Photograph from an automated digital microscope: urine filter membrane, 4× objective.
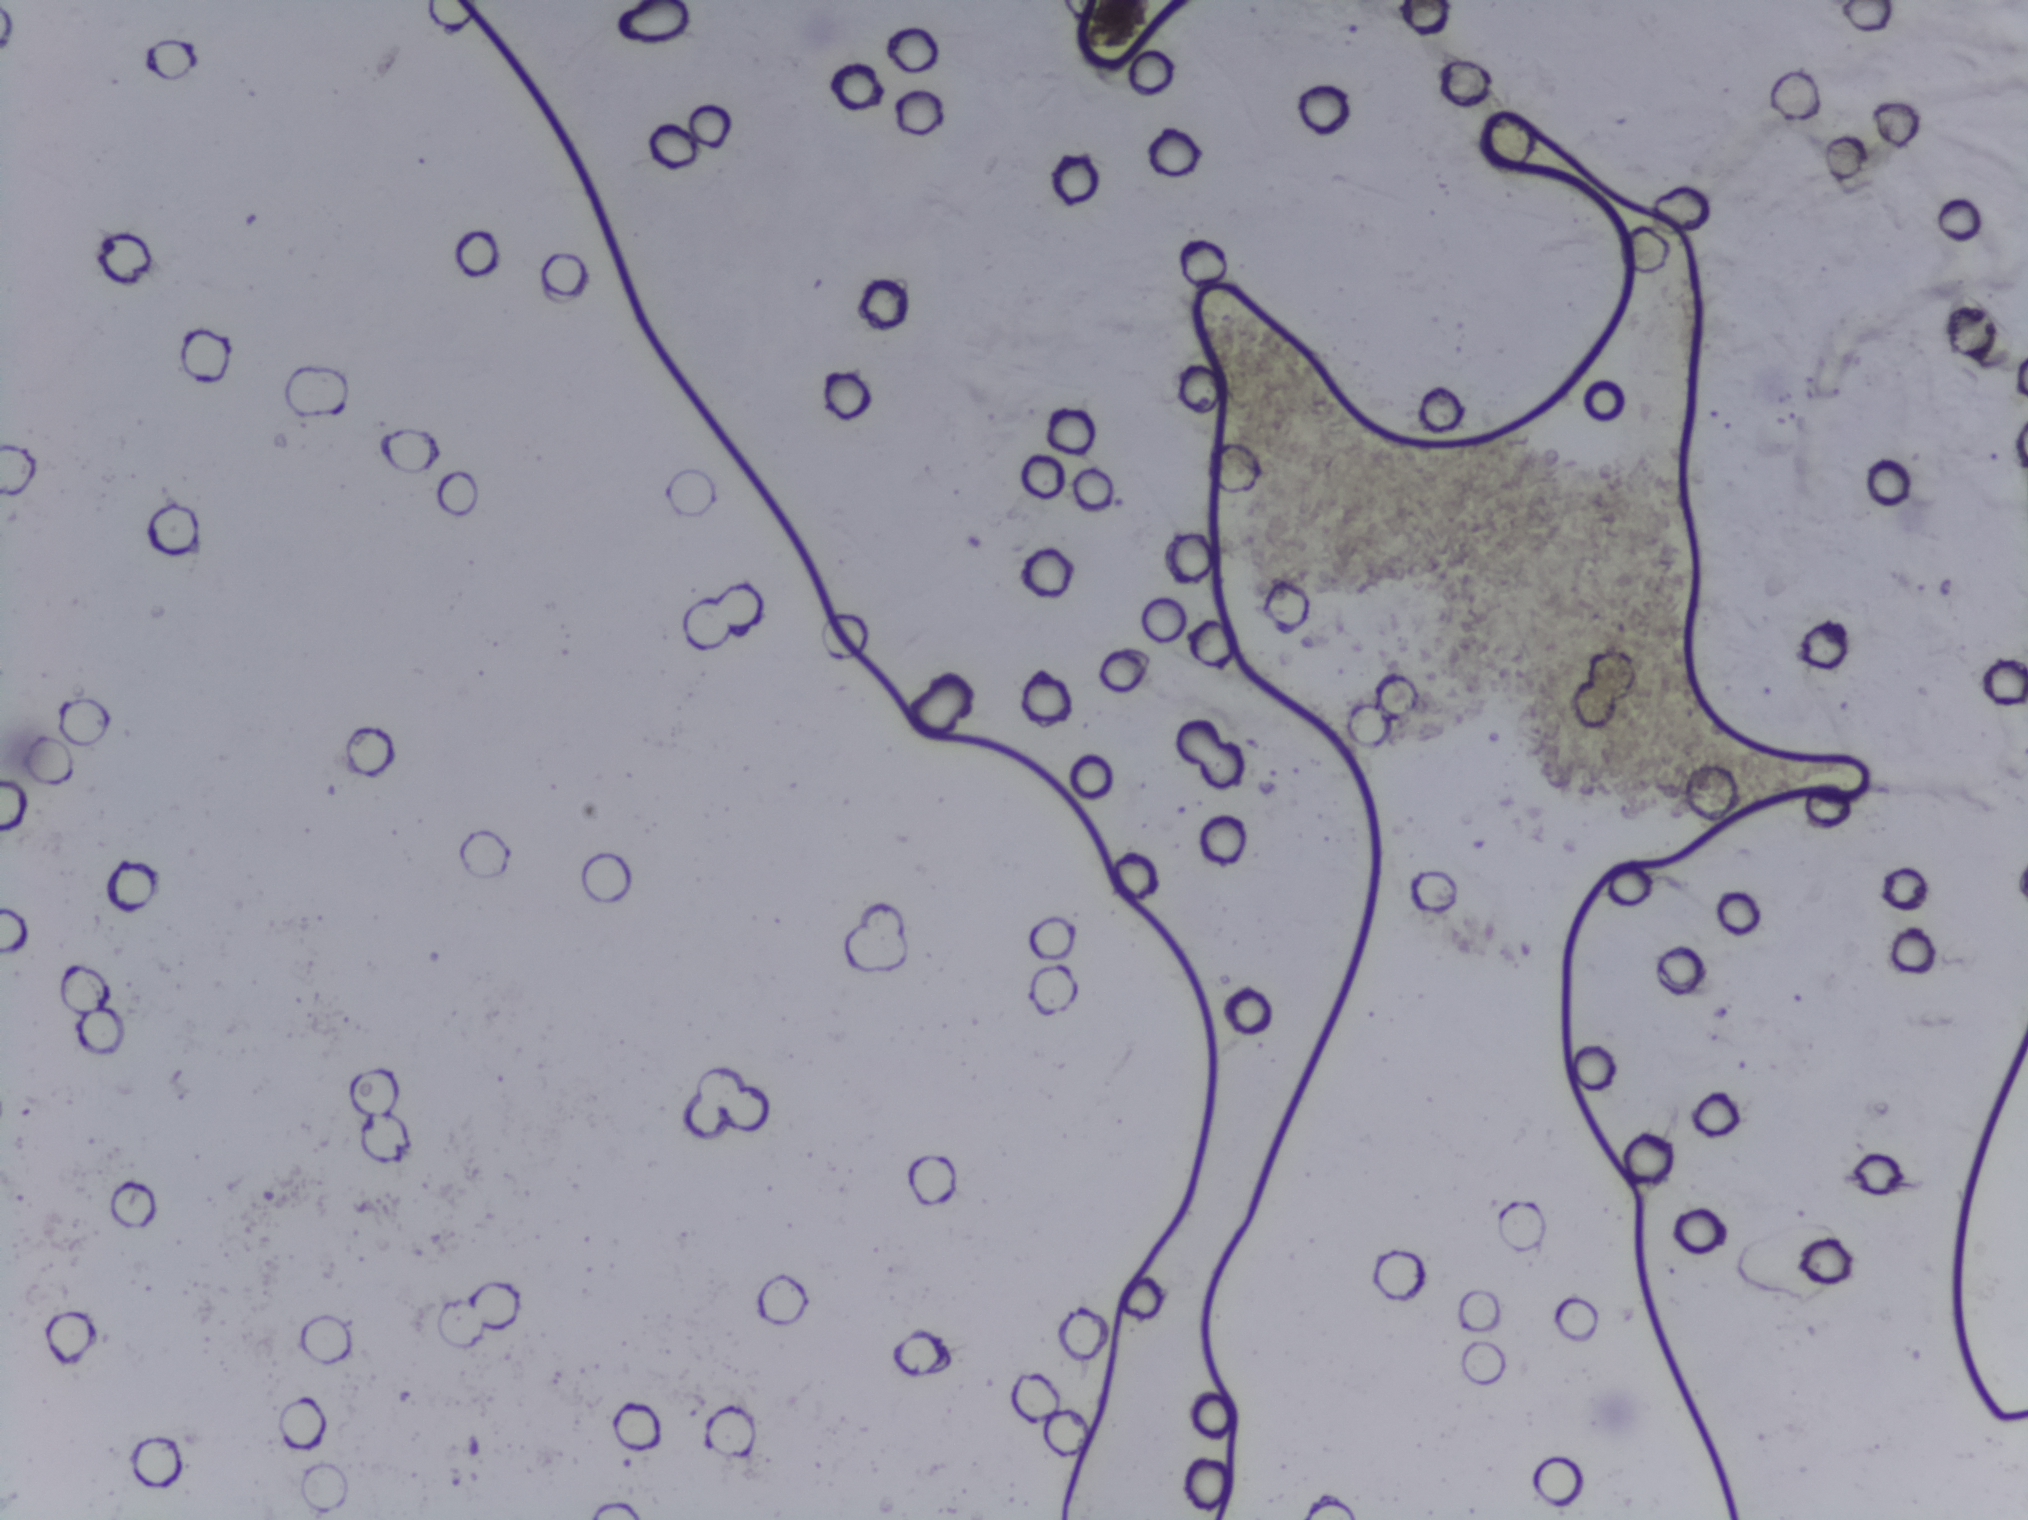
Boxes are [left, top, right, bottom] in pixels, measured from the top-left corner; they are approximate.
The expert annotation marks no Schistosoma egg in this field of view.